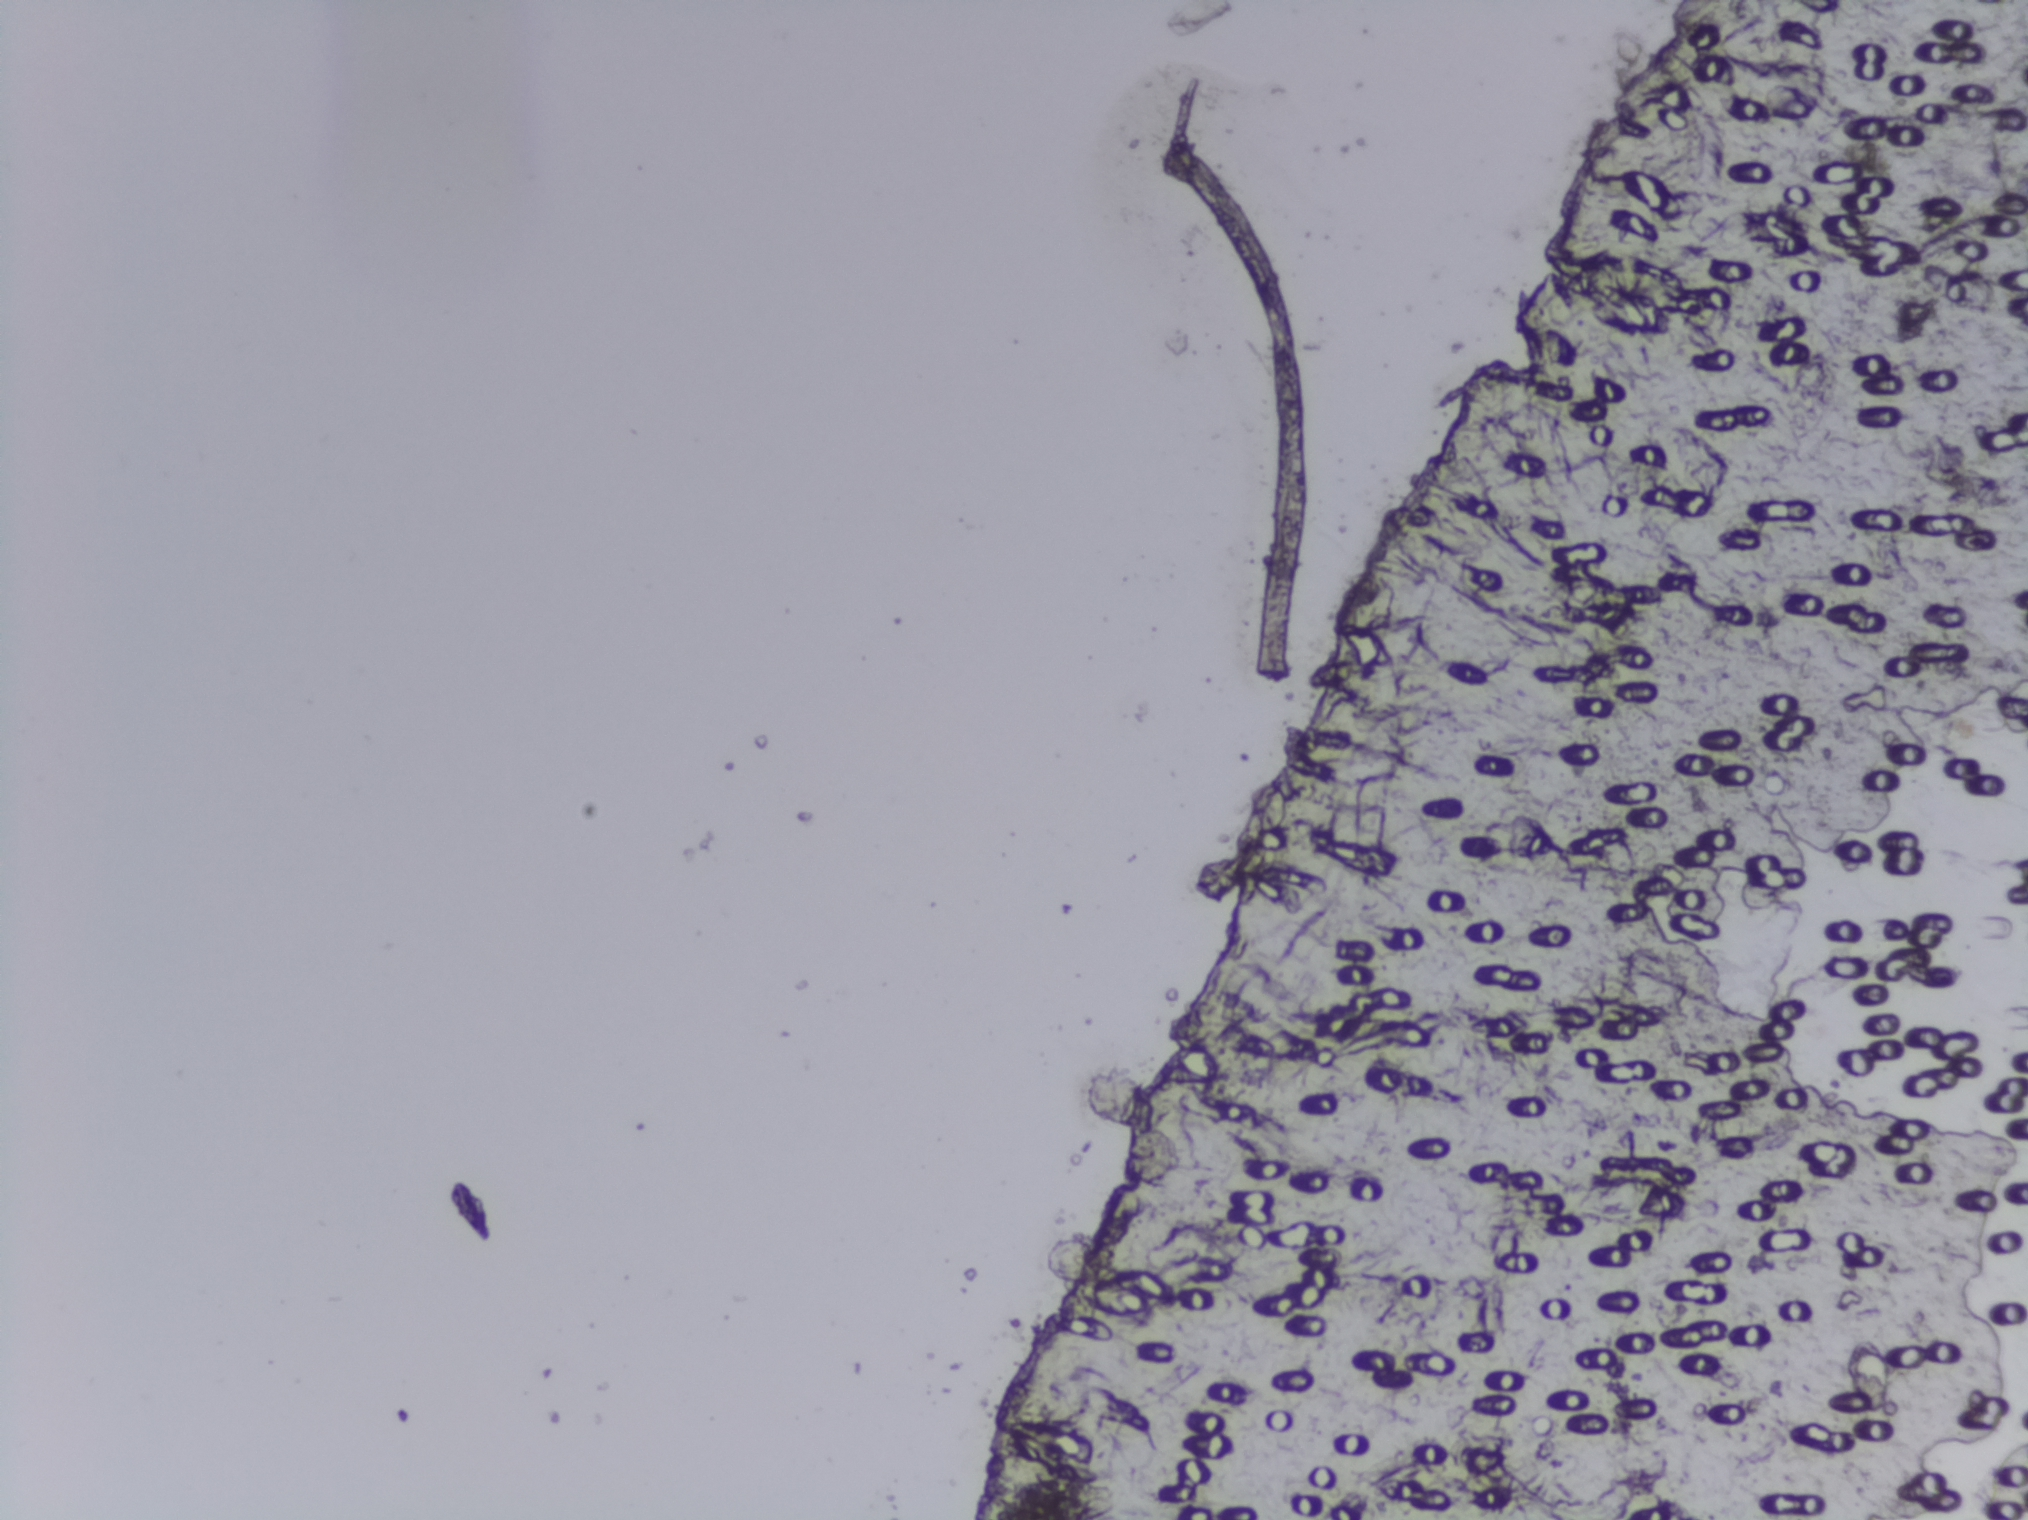
Photograph from an automated digital microscope: urine filter membrane, 4× objective. The field of view is about 1.5 mm × 1.1 mm.
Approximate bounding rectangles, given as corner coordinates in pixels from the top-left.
The expert annotation outlines no Schistosoma egg in this image.